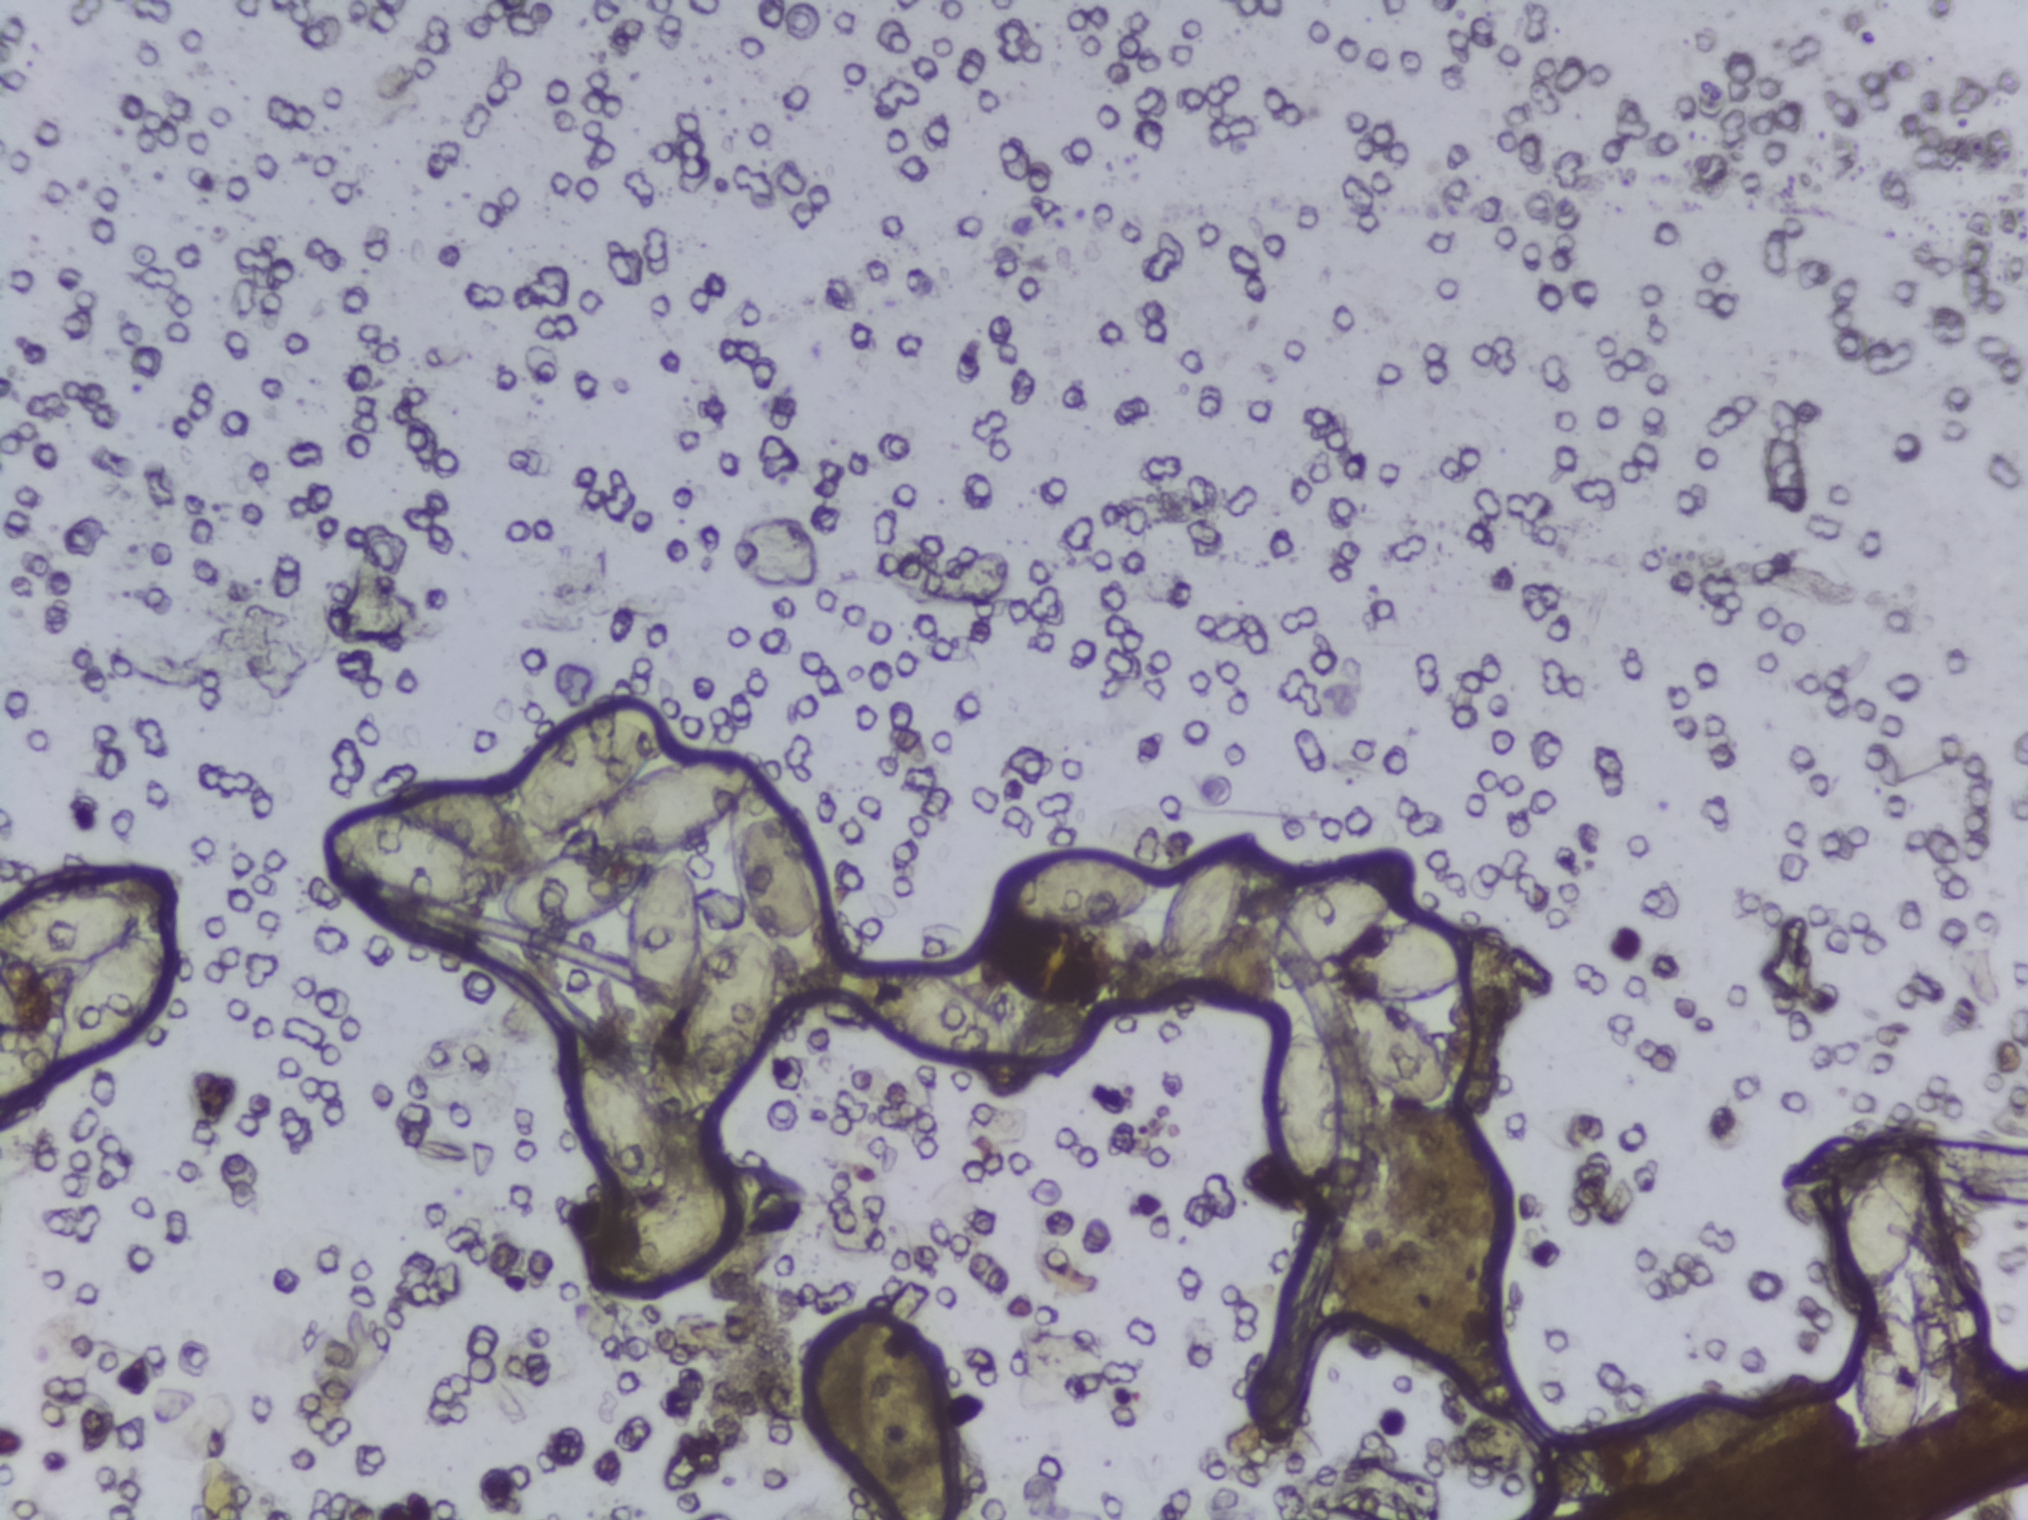
Urine filter membrane photographed through a 4× microscope objective. The field of view is about 1.5 mm × 1.1 mm.
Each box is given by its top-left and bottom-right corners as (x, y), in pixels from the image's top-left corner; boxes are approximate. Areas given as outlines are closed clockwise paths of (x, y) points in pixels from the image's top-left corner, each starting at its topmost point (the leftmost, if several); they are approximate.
Findings: eight areas outlined as Schistosoma eggs. Locations: box top-left (0, 859), bottom-right (188, 1139) (reaching the left edge of the frame); outline (629, 696), (644, 696), (663, 710), (666, 754), (710, 746), (758, 750), (759, 771), (789, 790), (810, 819), (836, 950), (832, 985), (803, 989), (785, 979), (771, 1046), (752, 1088), (715, 1121), (687, 1103), (678, 1058), (647, 1060), (667, 1090), (676, 1144), (672, 1173), (725, 1159), (762, 1161), (773, 1169), (773, 1192), (735, 1252), (687, 1286), (645, 1299), (598, 1290), (590, 1279), (588, 1263), (602, 1225), (626, 1203), (596, 1172), (579, 1141), (570, 1064), (575, 1023), (555, 1010), (527, 974), (516, 935), (476, 911), (439, 914), (373, 898), (343, 877), (319, 845), (319, 827), (330, 809), (378, 801), (381, 788), (395, 778), (467, 776), (507, 797), (538, 733), (554, 718) (eggs clustered together); box top-left (844, 1306), bottom-right (947, 1477); box top-left (871, 966), bottom-right (1043, 1100); box top-left (992, 830), bottom-right (1260, 986); box top-left (1274, 1007), bottom-right (1399, 1306); box top-left (1266, 844), bottom-right (1481, 1111); box top-left (1829, 1127), bottom-right (1933, 1459). Marked pixels, not the boxes and the outline around them: about 10% of the image. An outlined area can hold more than one egg.